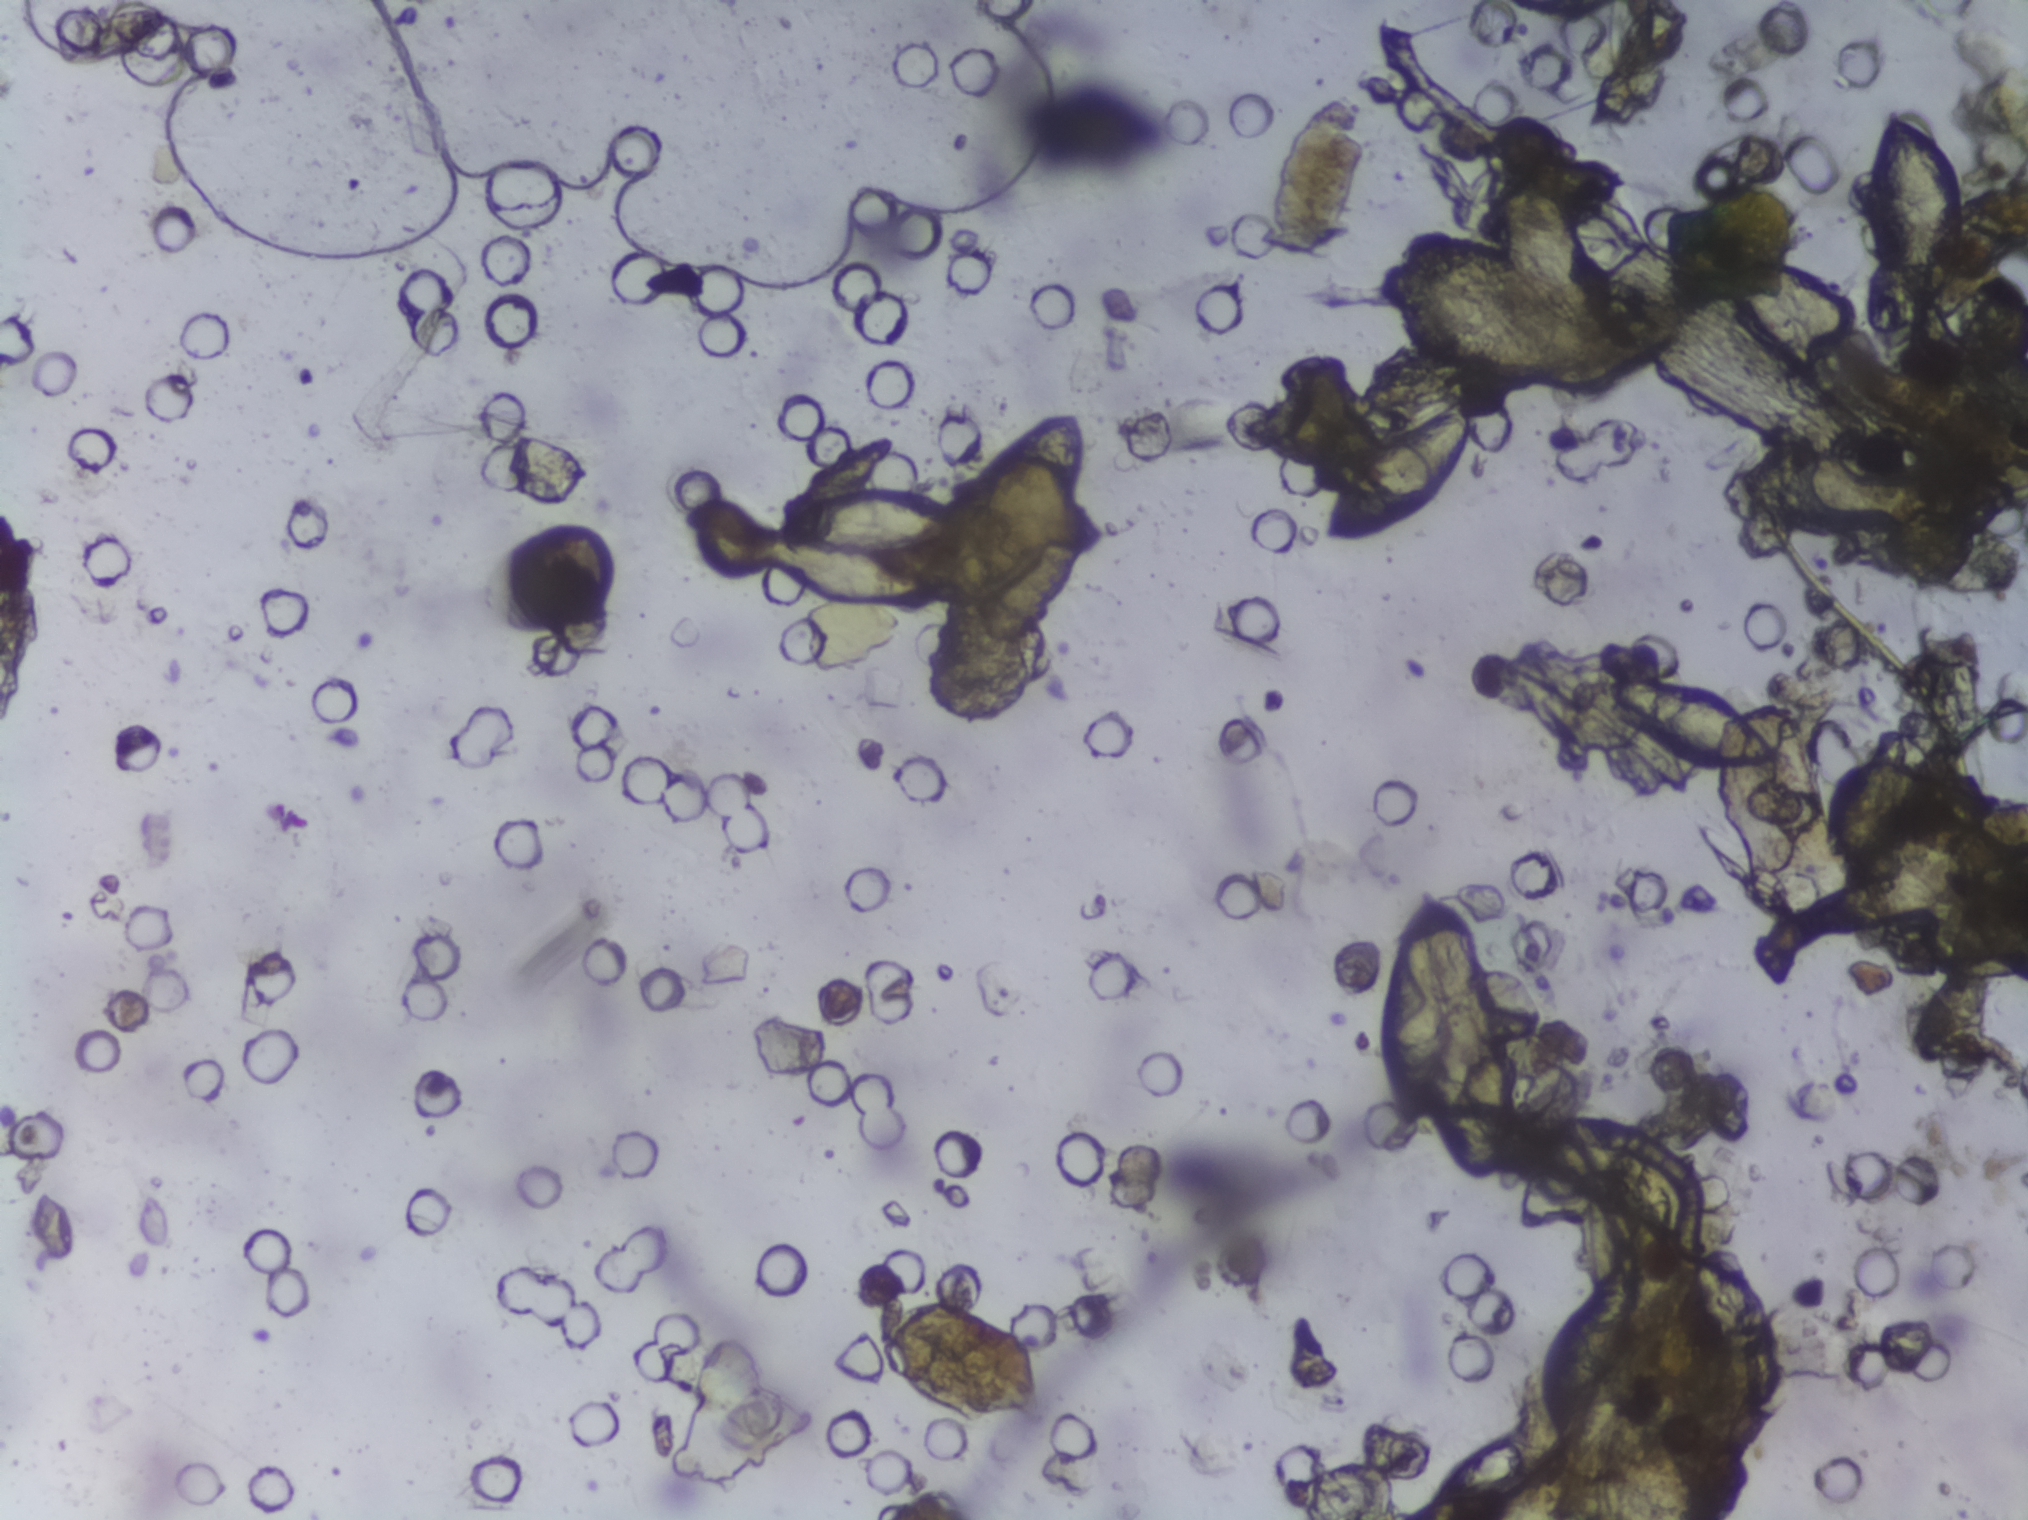
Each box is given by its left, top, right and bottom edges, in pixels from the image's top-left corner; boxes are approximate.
Four areas of this image are outlined as Schistosoma eggs, from left to right: (left=1316, top=398, right=1473, bottom=544); (left=1378, top=881, right=1519, bottom=1170); (left=1603, top=676, right=1781, bottom=774); (left=1853, top=102, right=1974, bottom=308). An outlined area can hold more than one egg.
Urine filtration membrane under a 4× objective, photographed by an automated digital microscope.